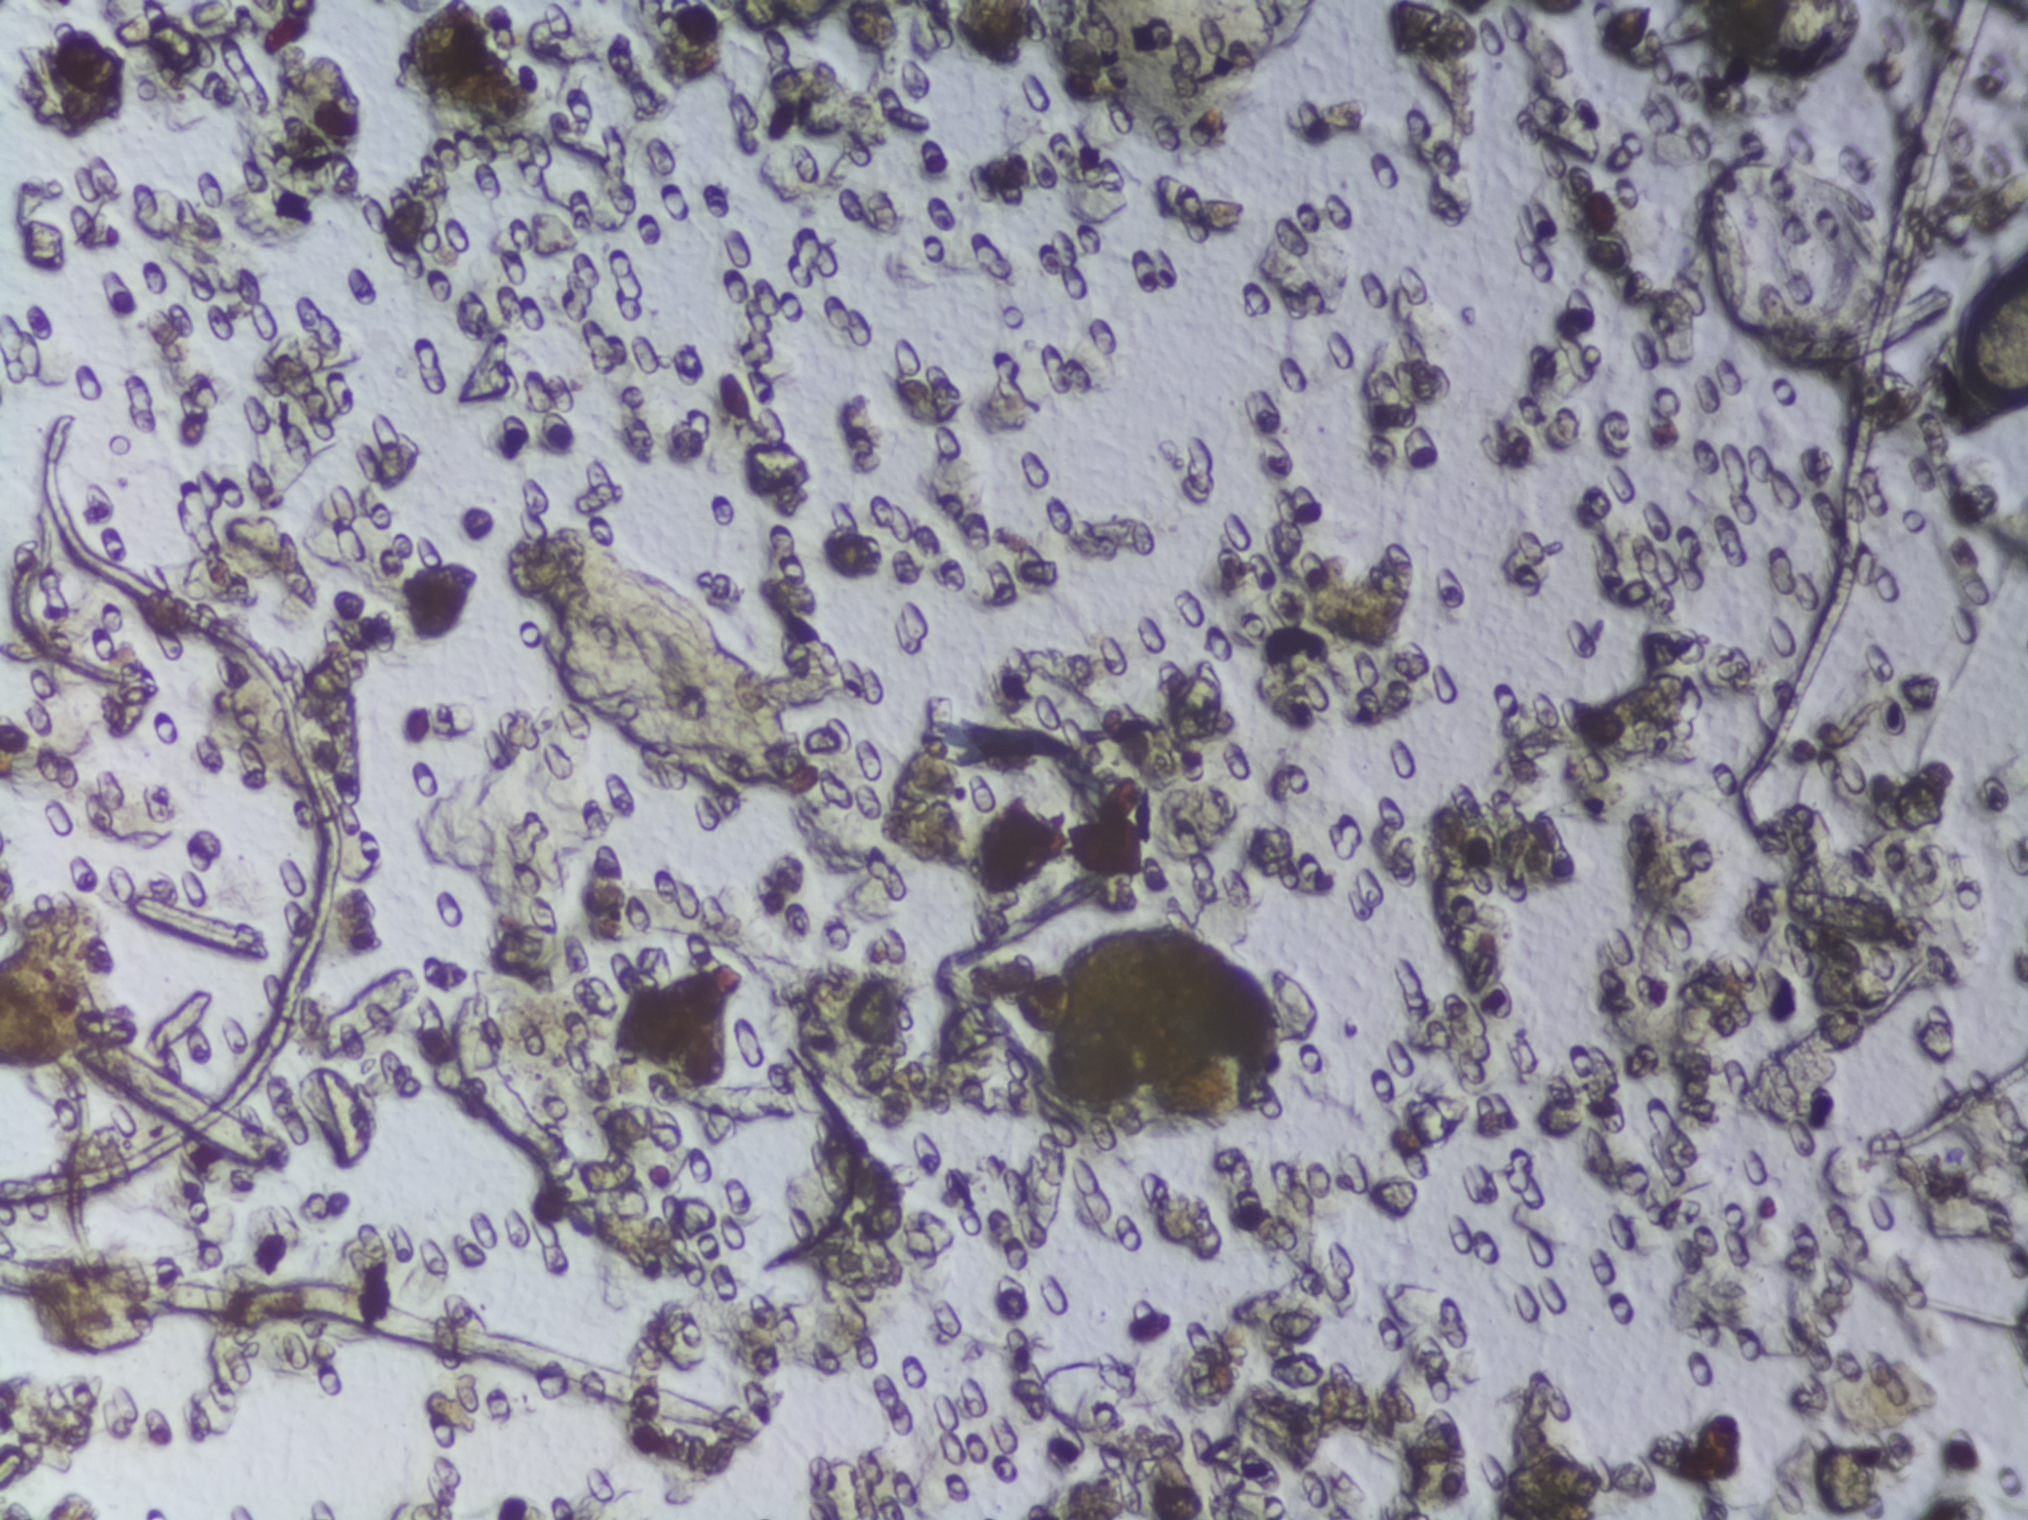
Photograph from an automated digital microscope: urine filter membrane, 4× objective. The field of view is about 1.5 mm × 1.1 mm.
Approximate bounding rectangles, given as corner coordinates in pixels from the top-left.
Outlined Schistosoma egg areas:
1. (x1=1960, y1=253, x2=2027, y2=430) (reaching the right edge of the frame)
A single outlined area may contain several eggs. Any one outlined egg may, rarely, be S. mansoni rather than S. haematobium.